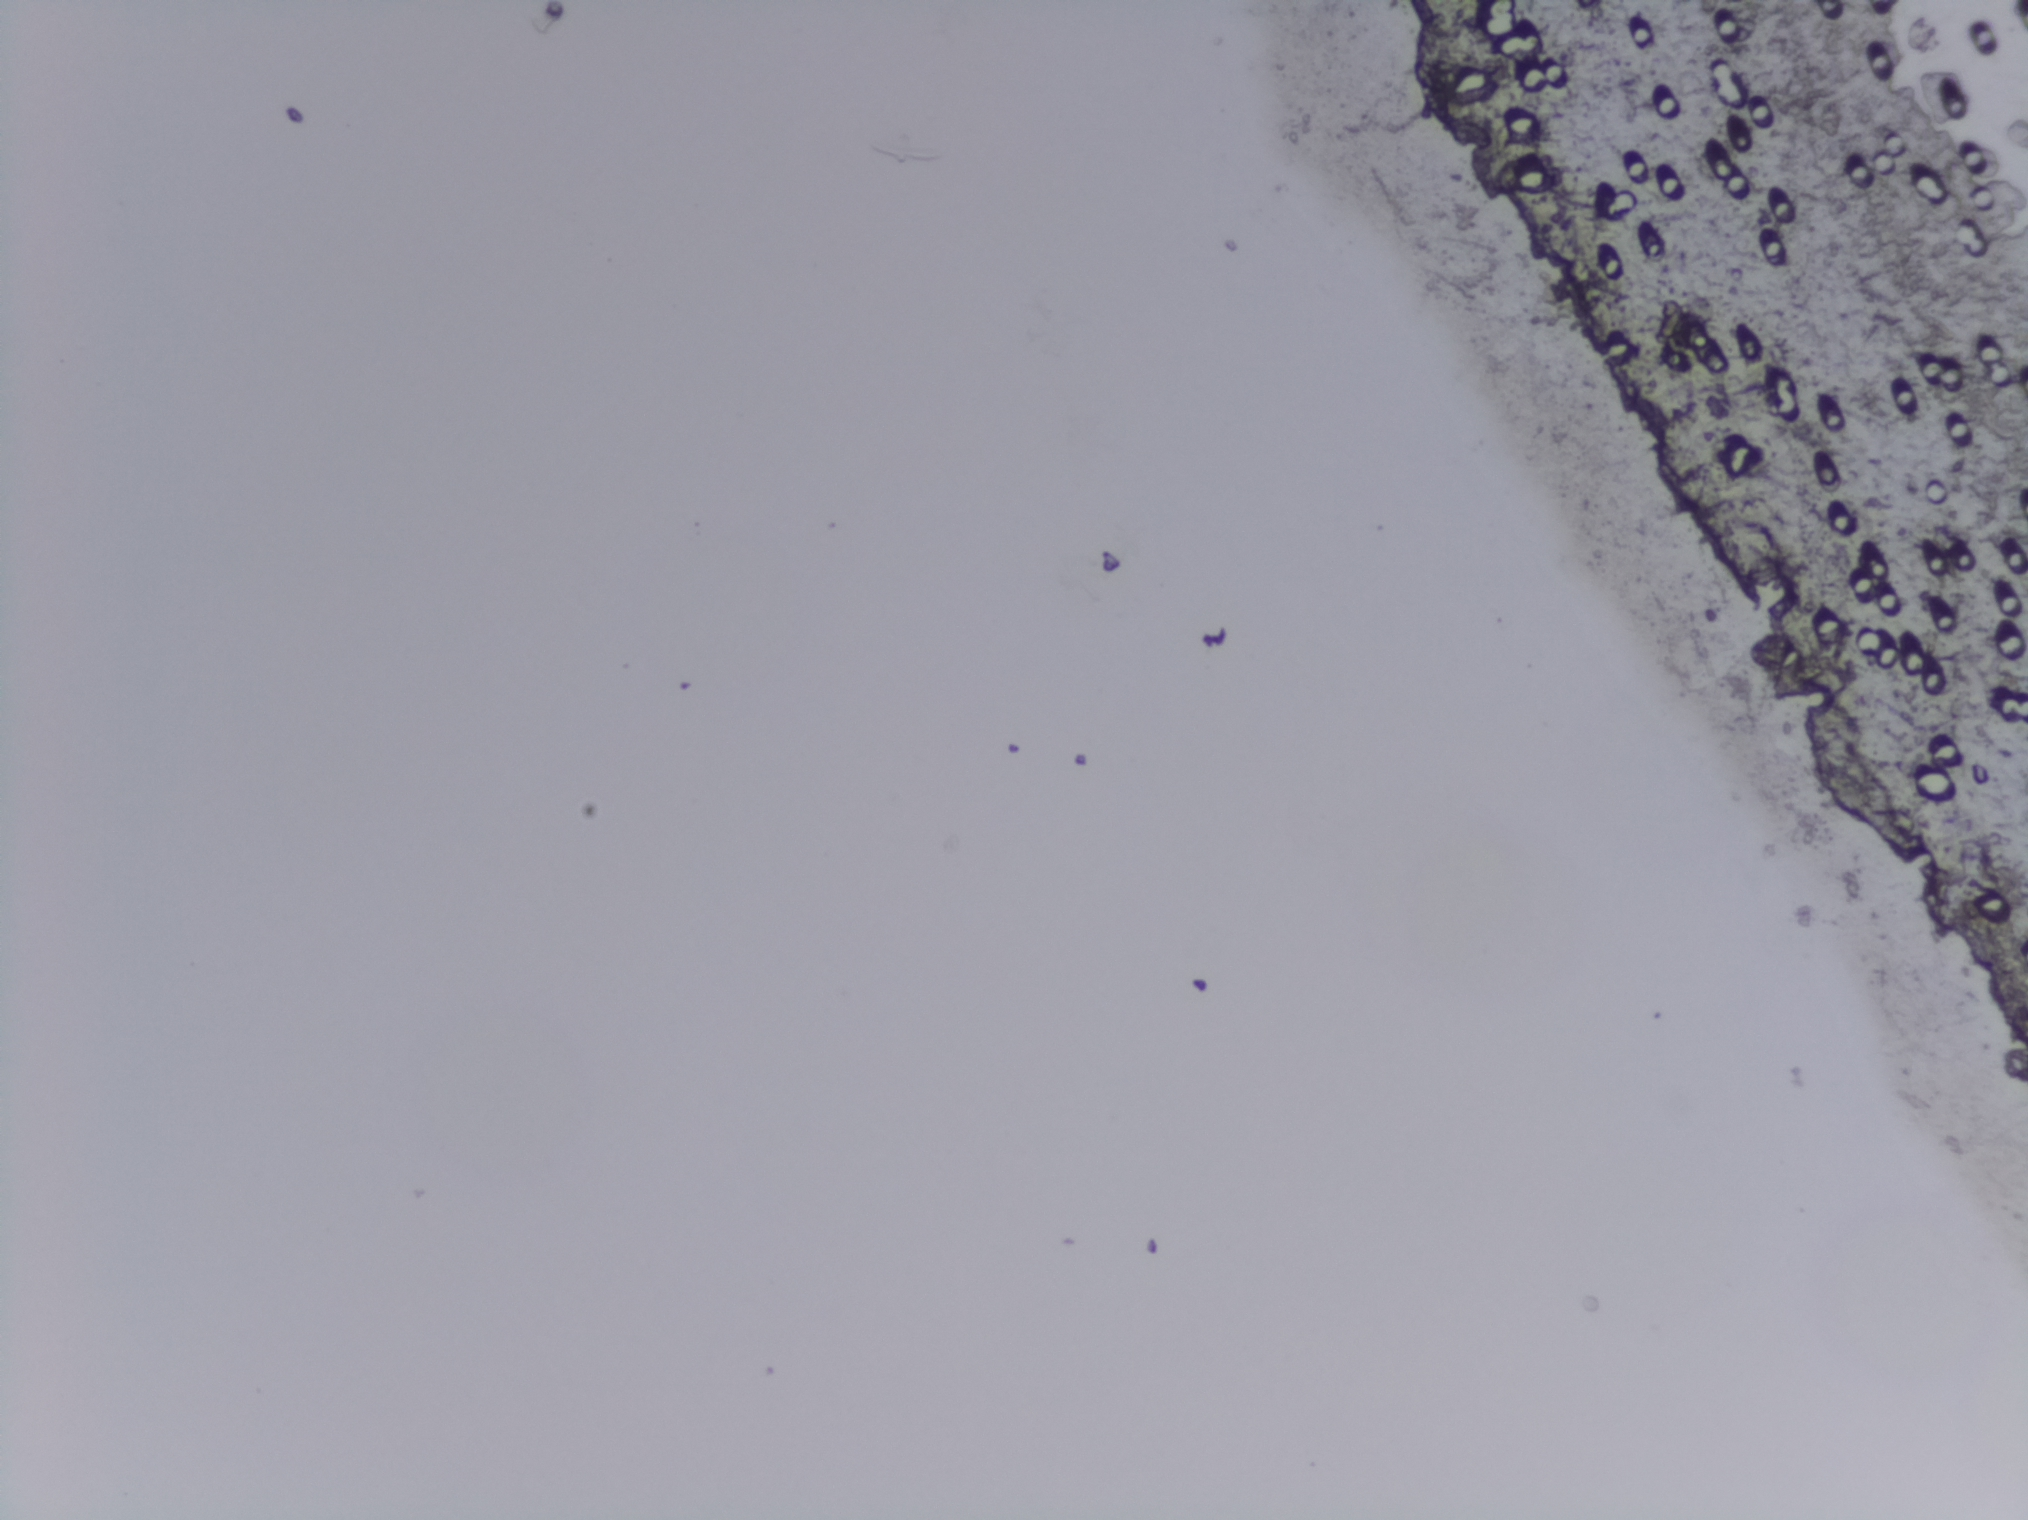
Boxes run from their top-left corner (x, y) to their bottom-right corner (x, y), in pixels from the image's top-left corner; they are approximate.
The expert annotation marks no Schistosoma egg in this field of view.
Photomicrograph of a urine filtration membrane, 4× objective.